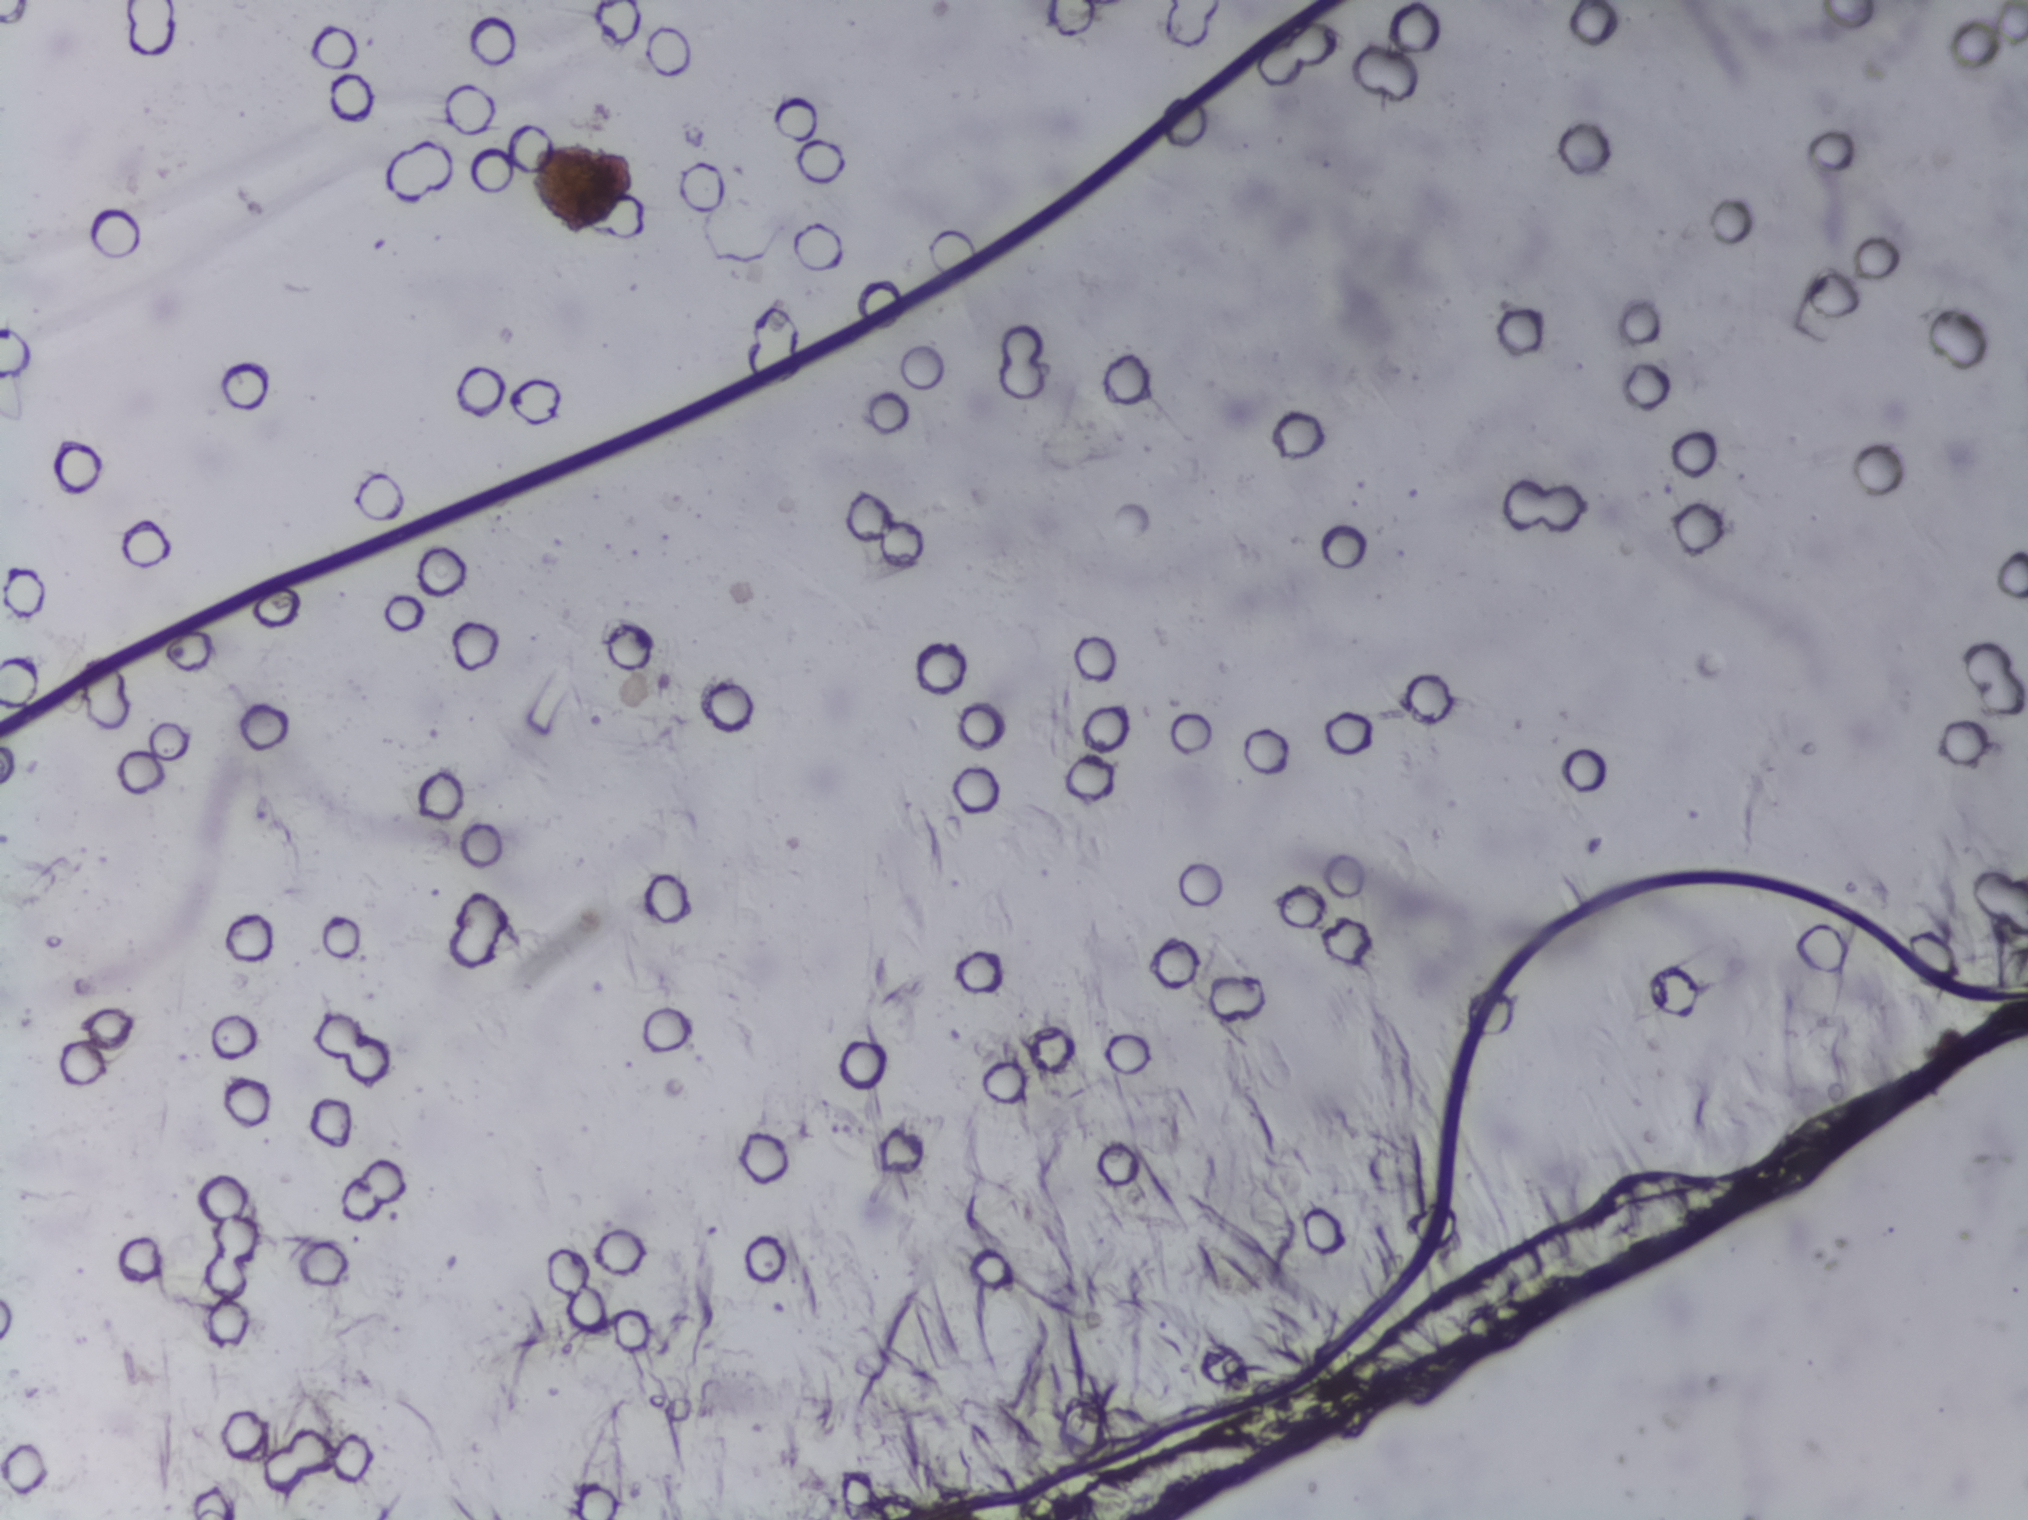
Microscope photograph (4× objective) of a membrane that a urine sample was filtered through.
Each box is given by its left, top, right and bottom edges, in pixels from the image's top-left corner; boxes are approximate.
Schistosoma eggs: none outlined.